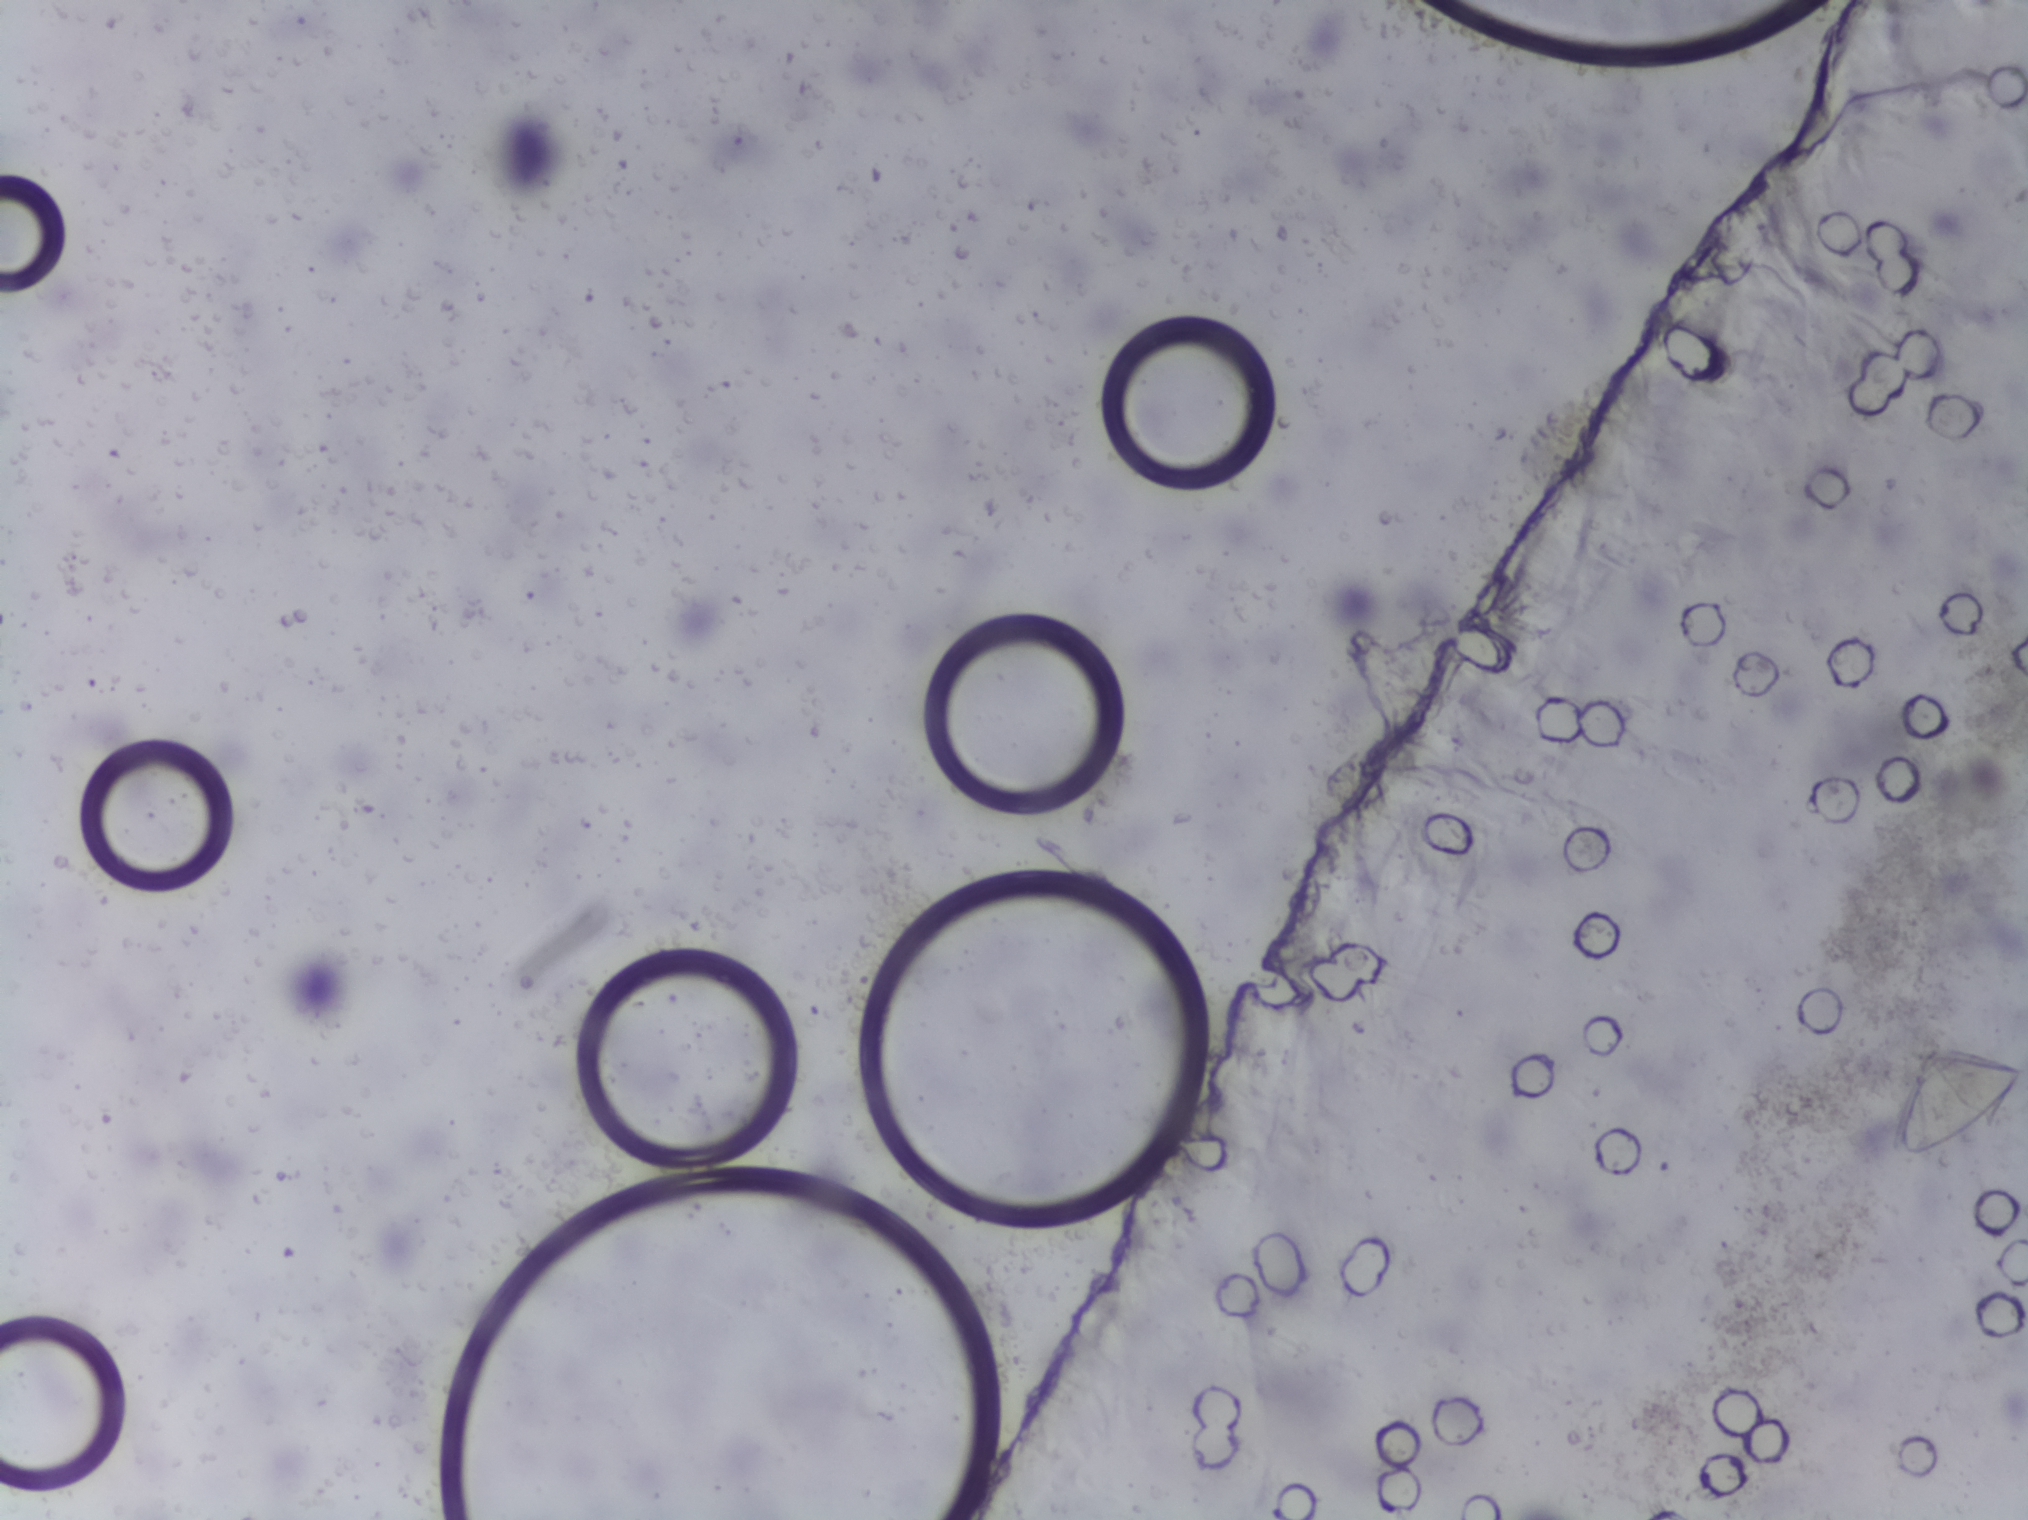
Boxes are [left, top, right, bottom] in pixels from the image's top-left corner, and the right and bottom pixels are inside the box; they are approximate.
The expert annotation marks no Schistosoma egg in this field of view.
Microscope photograph (4× objective) of a membrane that a urine sample was filtered through. The field of view is about 1.5 mm × 1.1 mm.